One field of view of a urine filter membrane, 4× objective, 2028 × 1520 pixels.
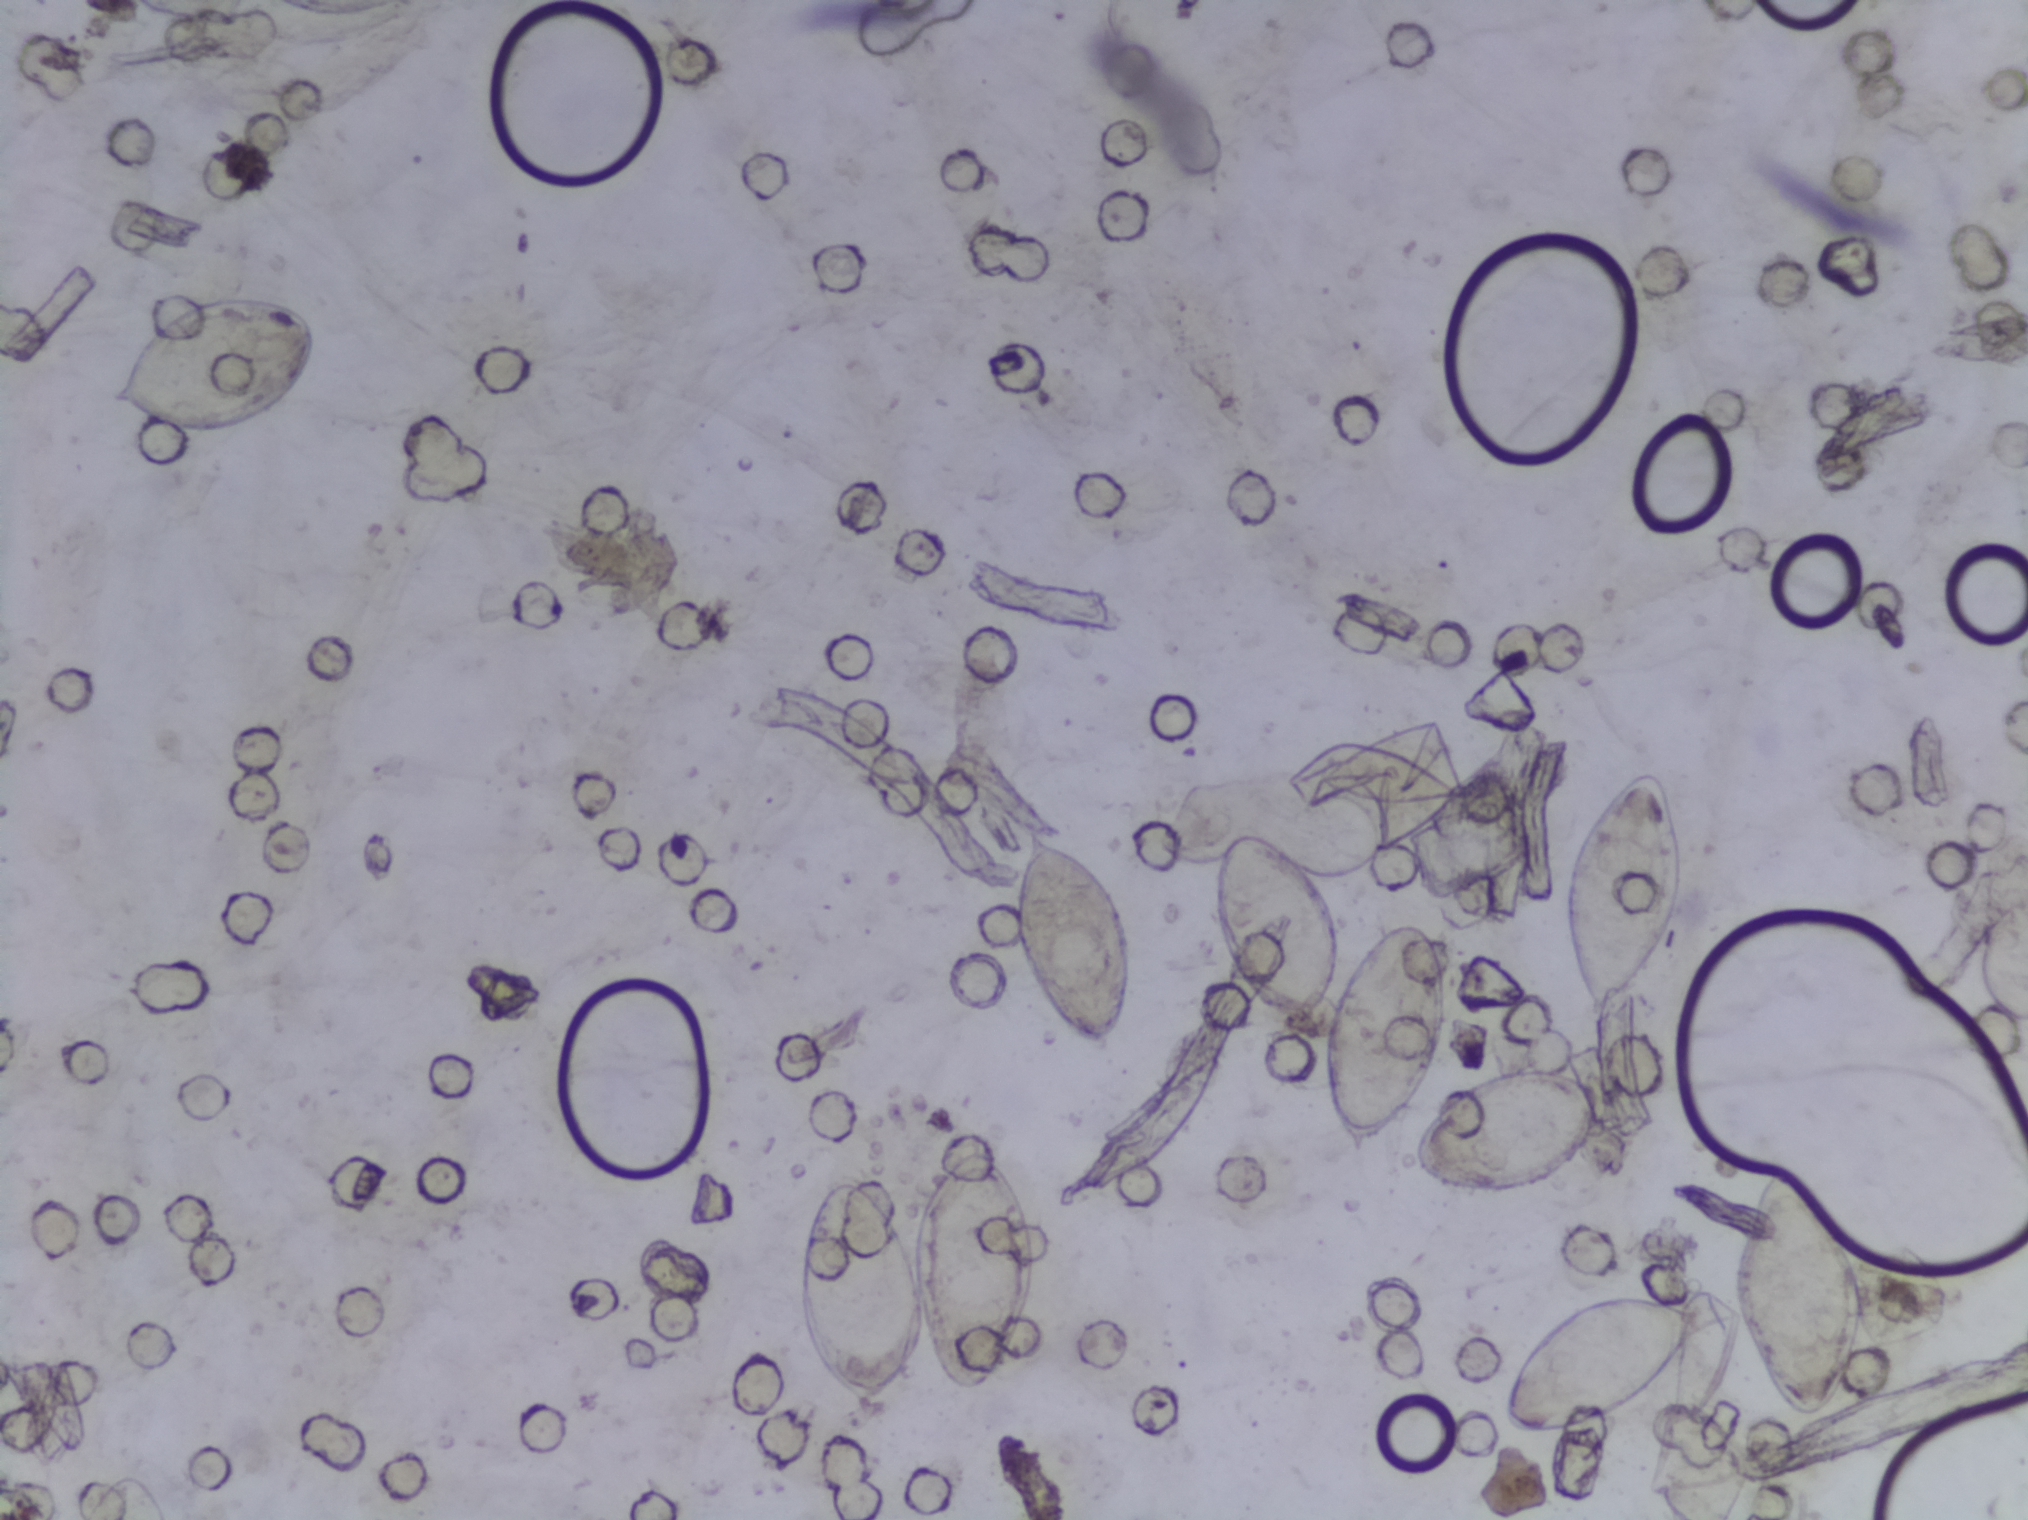
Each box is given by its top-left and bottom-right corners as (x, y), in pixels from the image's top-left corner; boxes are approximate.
Outlined Schistosoma egg areas, left to right:
1. top-left (109, 292), bottom-right (320, 441)
2. top-left (798, 1136), bottom-right (1041, 1414)
3. top-left (1011, 827), bottom-right (1127, 1046)
4. top-left (1213, 831), bottom-right (1448, 1155)
5. top-left (1414, 1069), bottom-right (1610, 1193)
6. top-left (1501, 1294), bottom-right (1698, 1439)
7. top-left (1561, 769), bottom-right (1682, 1019)
8. top-left (1732, 1169), bottom-right (1864, 1419)
About 6.8% of the image's pixels are marked (the marked pixels themselves, not the boxes around them). An outlined area can hold more than one egg.